Urine filtration membrane under a 4× objective, photographed by an automated digital microscope.
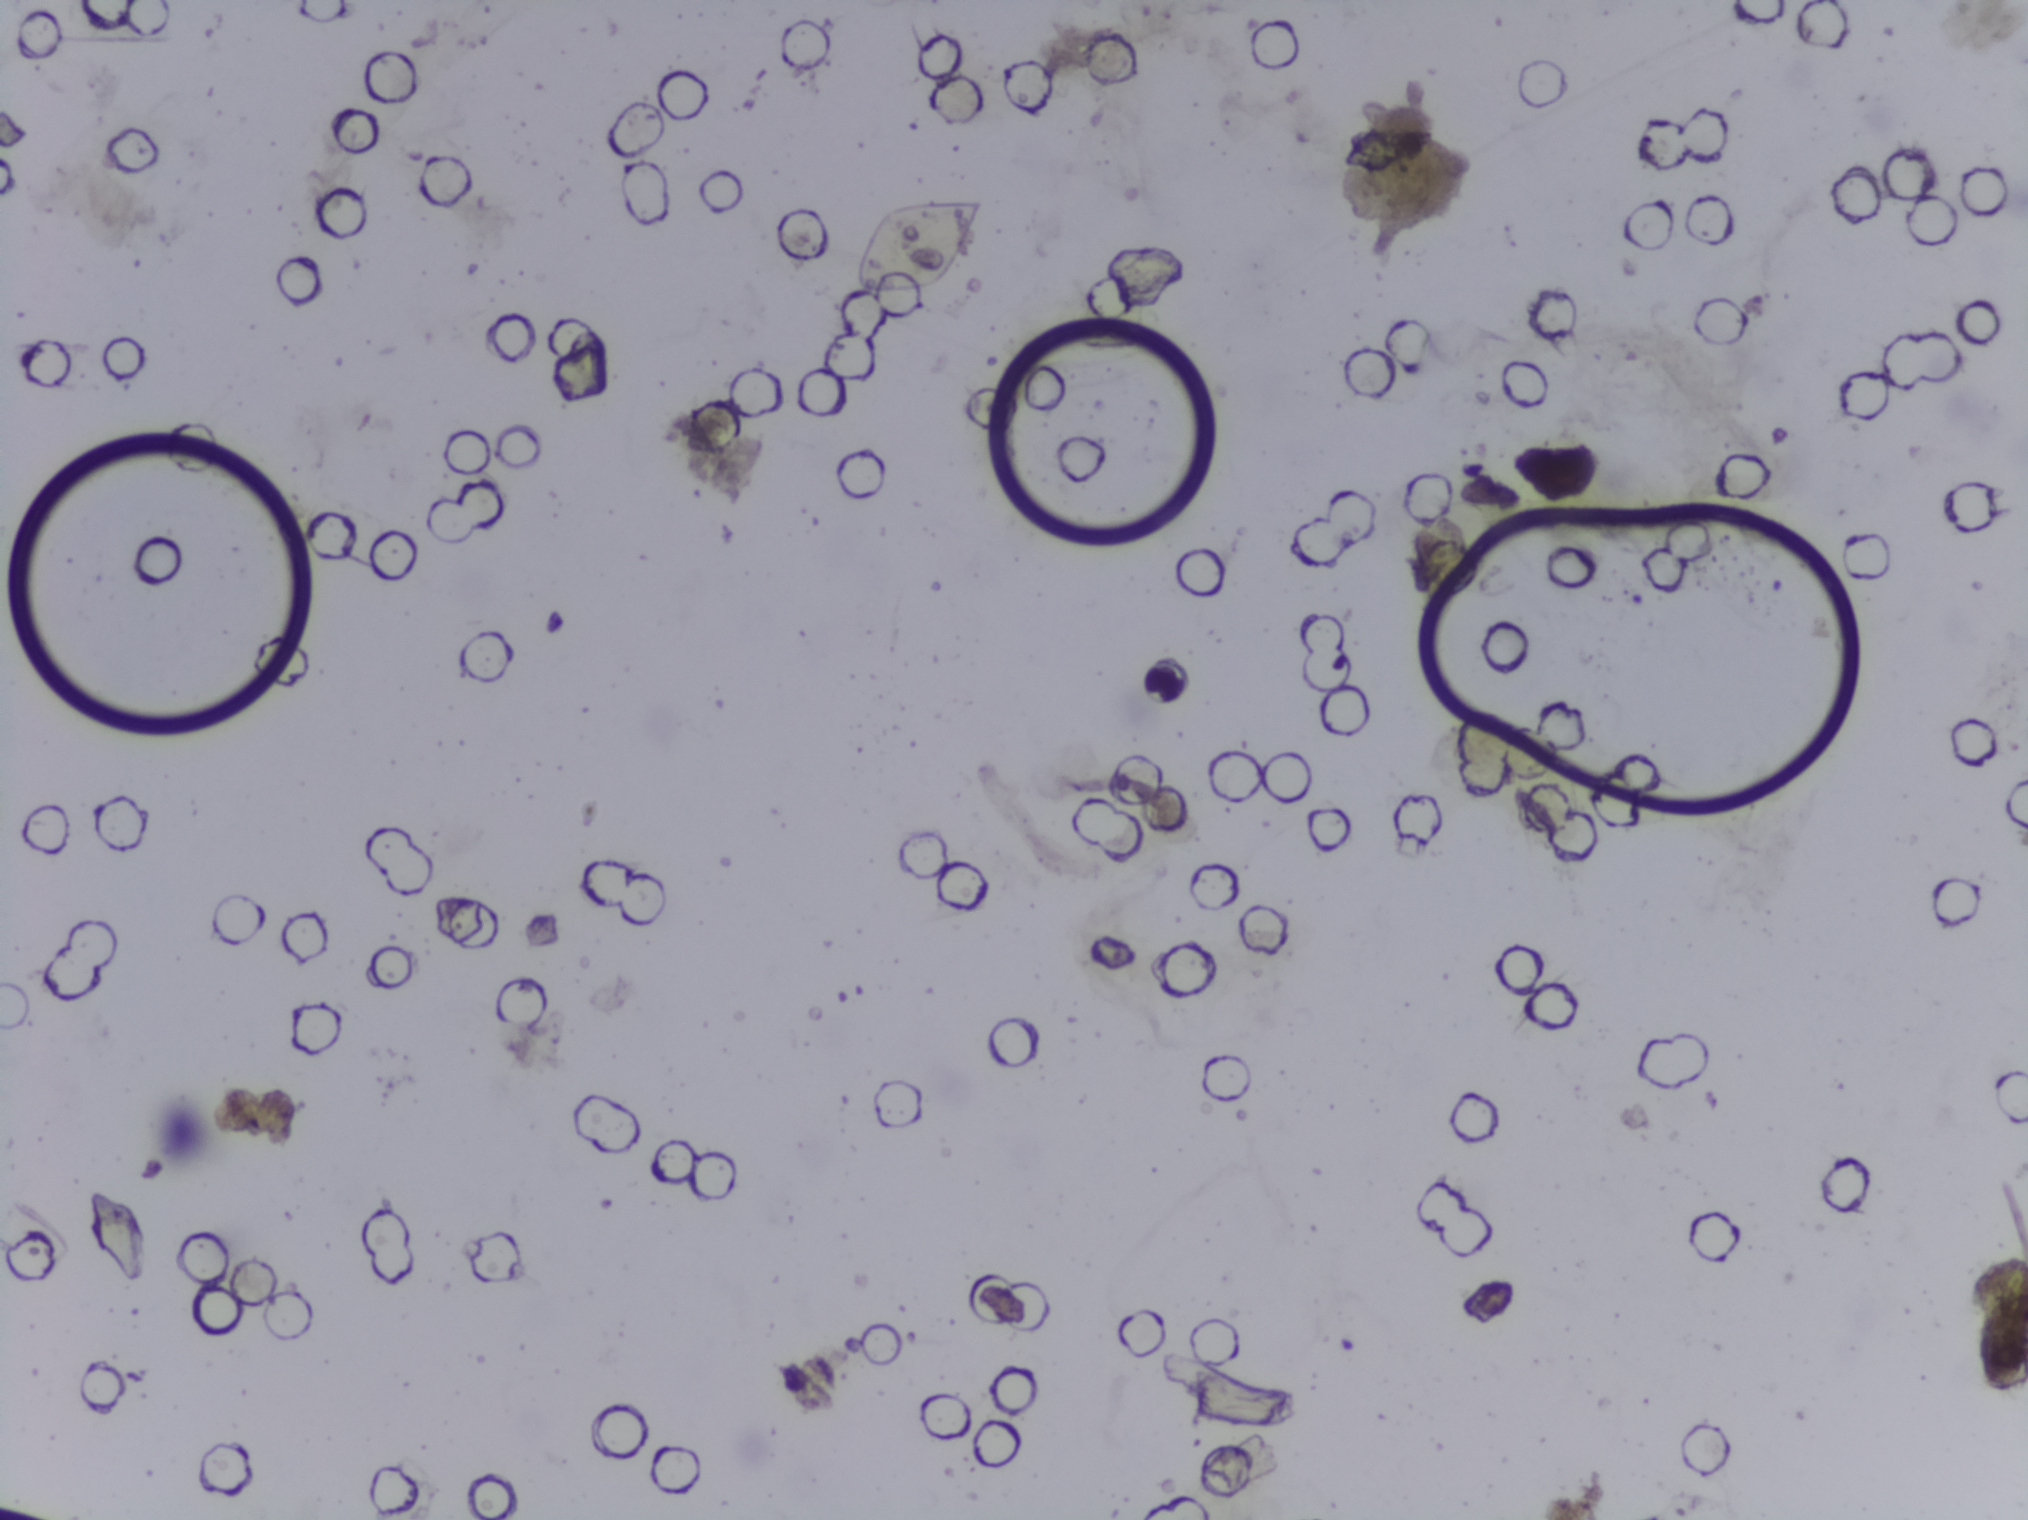
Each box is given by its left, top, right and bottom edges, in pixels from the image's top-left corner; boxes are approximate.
Findings: one area outlined as Schistosoma eggs. Location: (left=854, top=195, right=991, bottom=293). A single outlined area may contain several eggs.